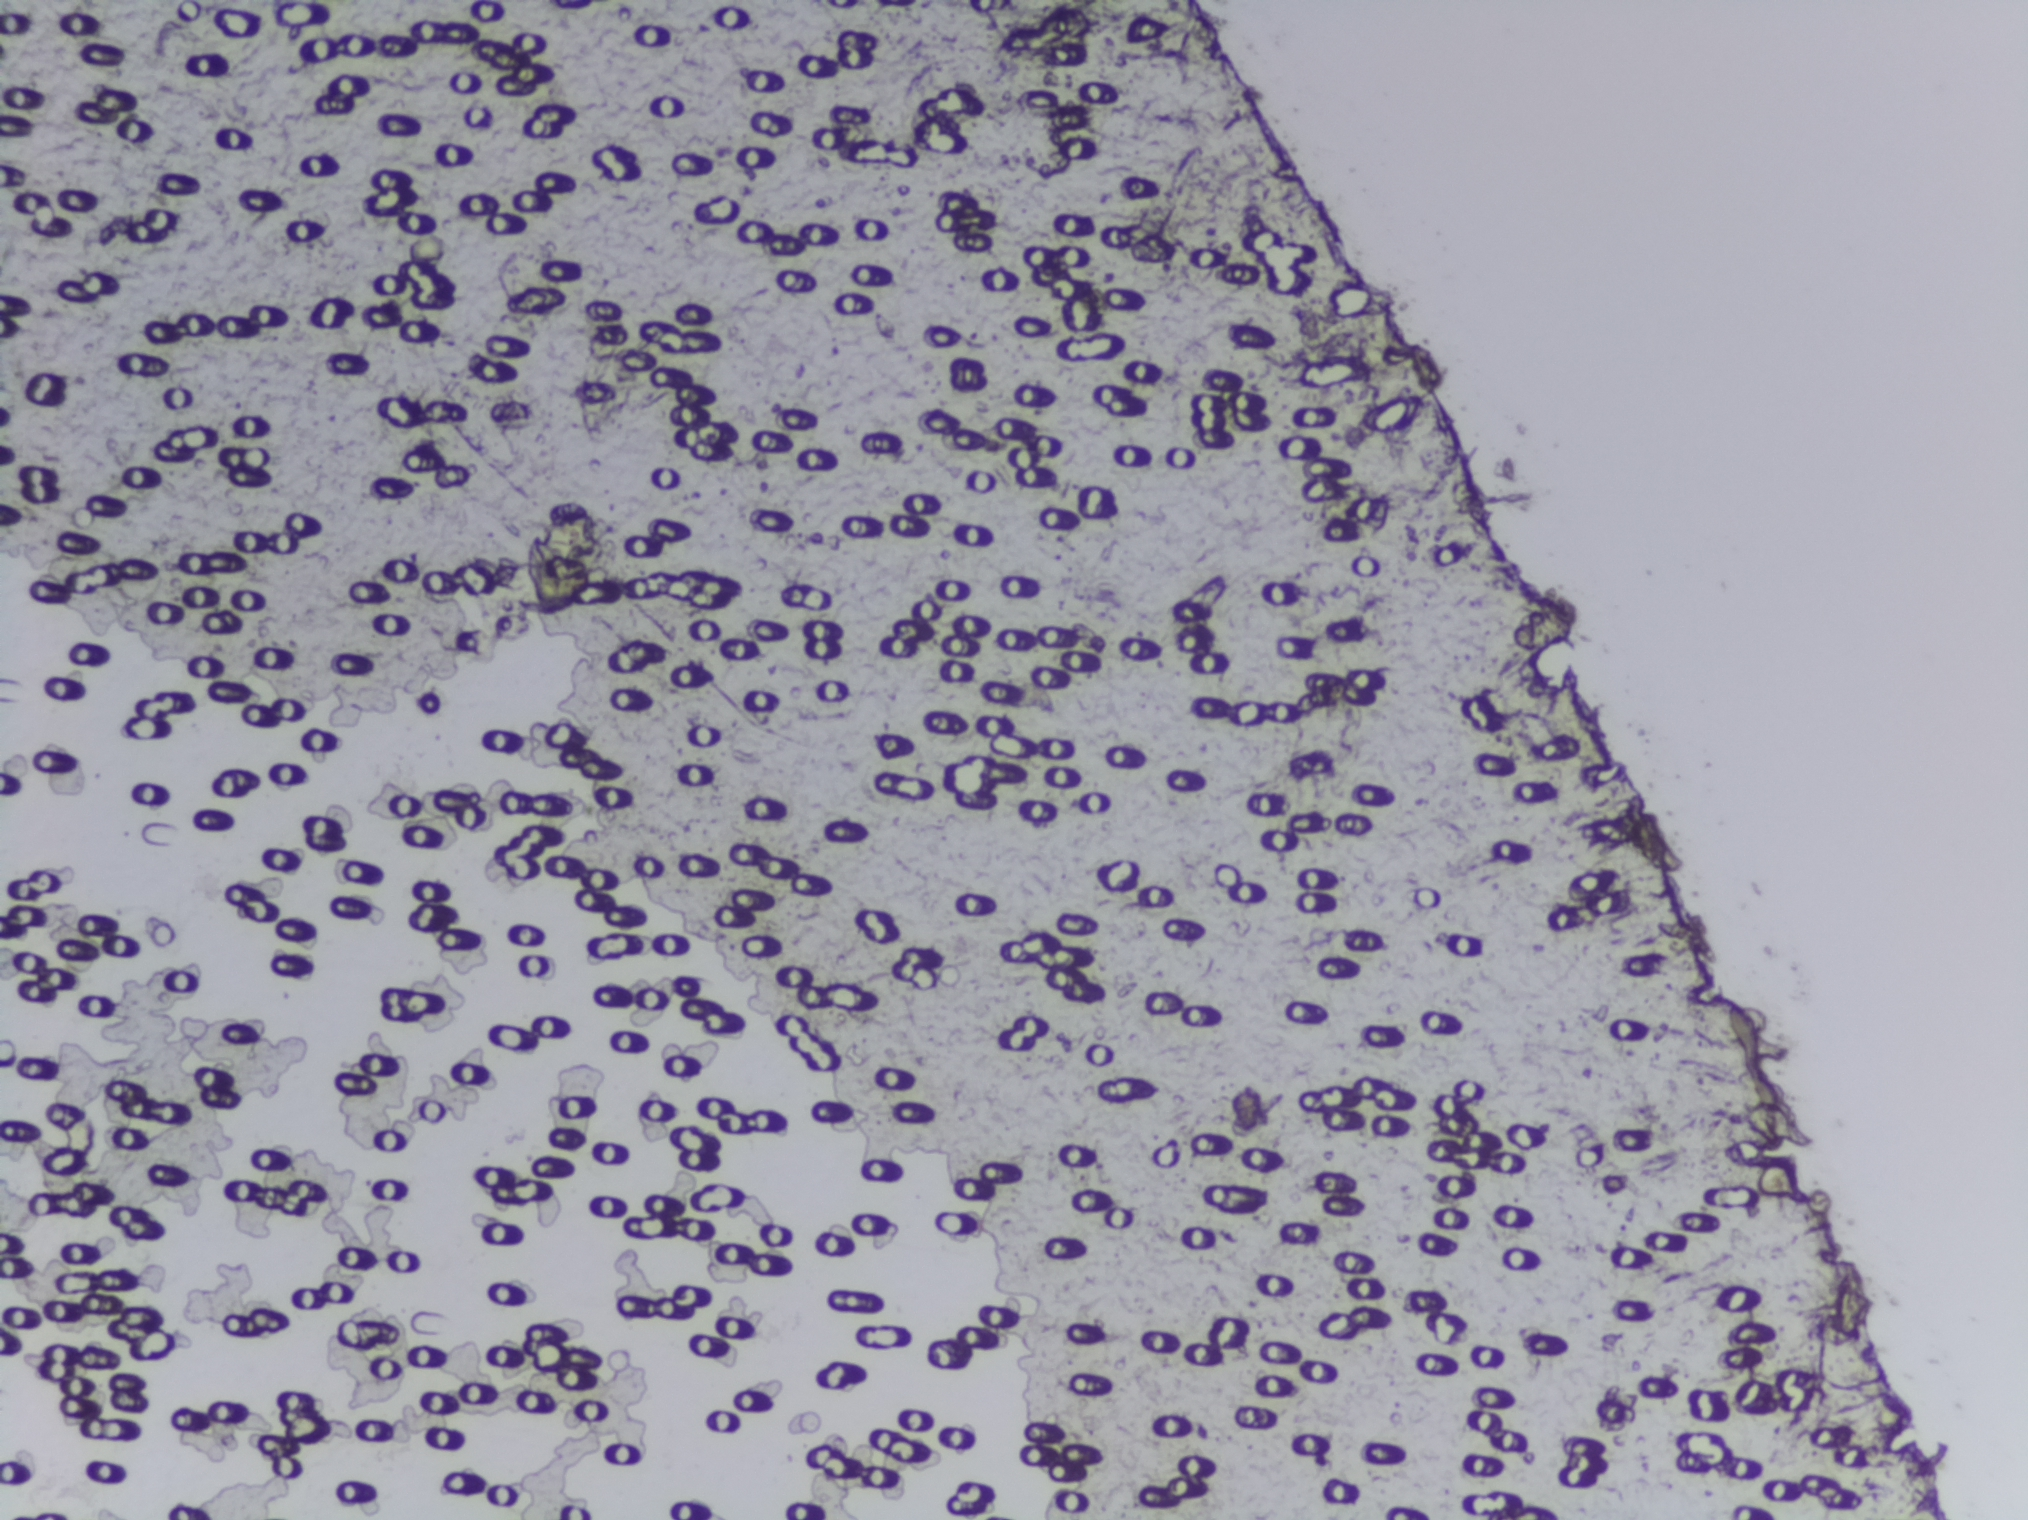
One field of view of a urine filter membrane, 4× objective, 2028 × 1520 pixels. Field of view: about 1.5 mm wide and 1.1 mm high.
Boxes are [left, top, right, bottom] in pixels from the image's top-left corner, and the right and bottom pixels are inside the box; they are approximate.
No Schistosoma egg is outlined in this image's expert annotation.